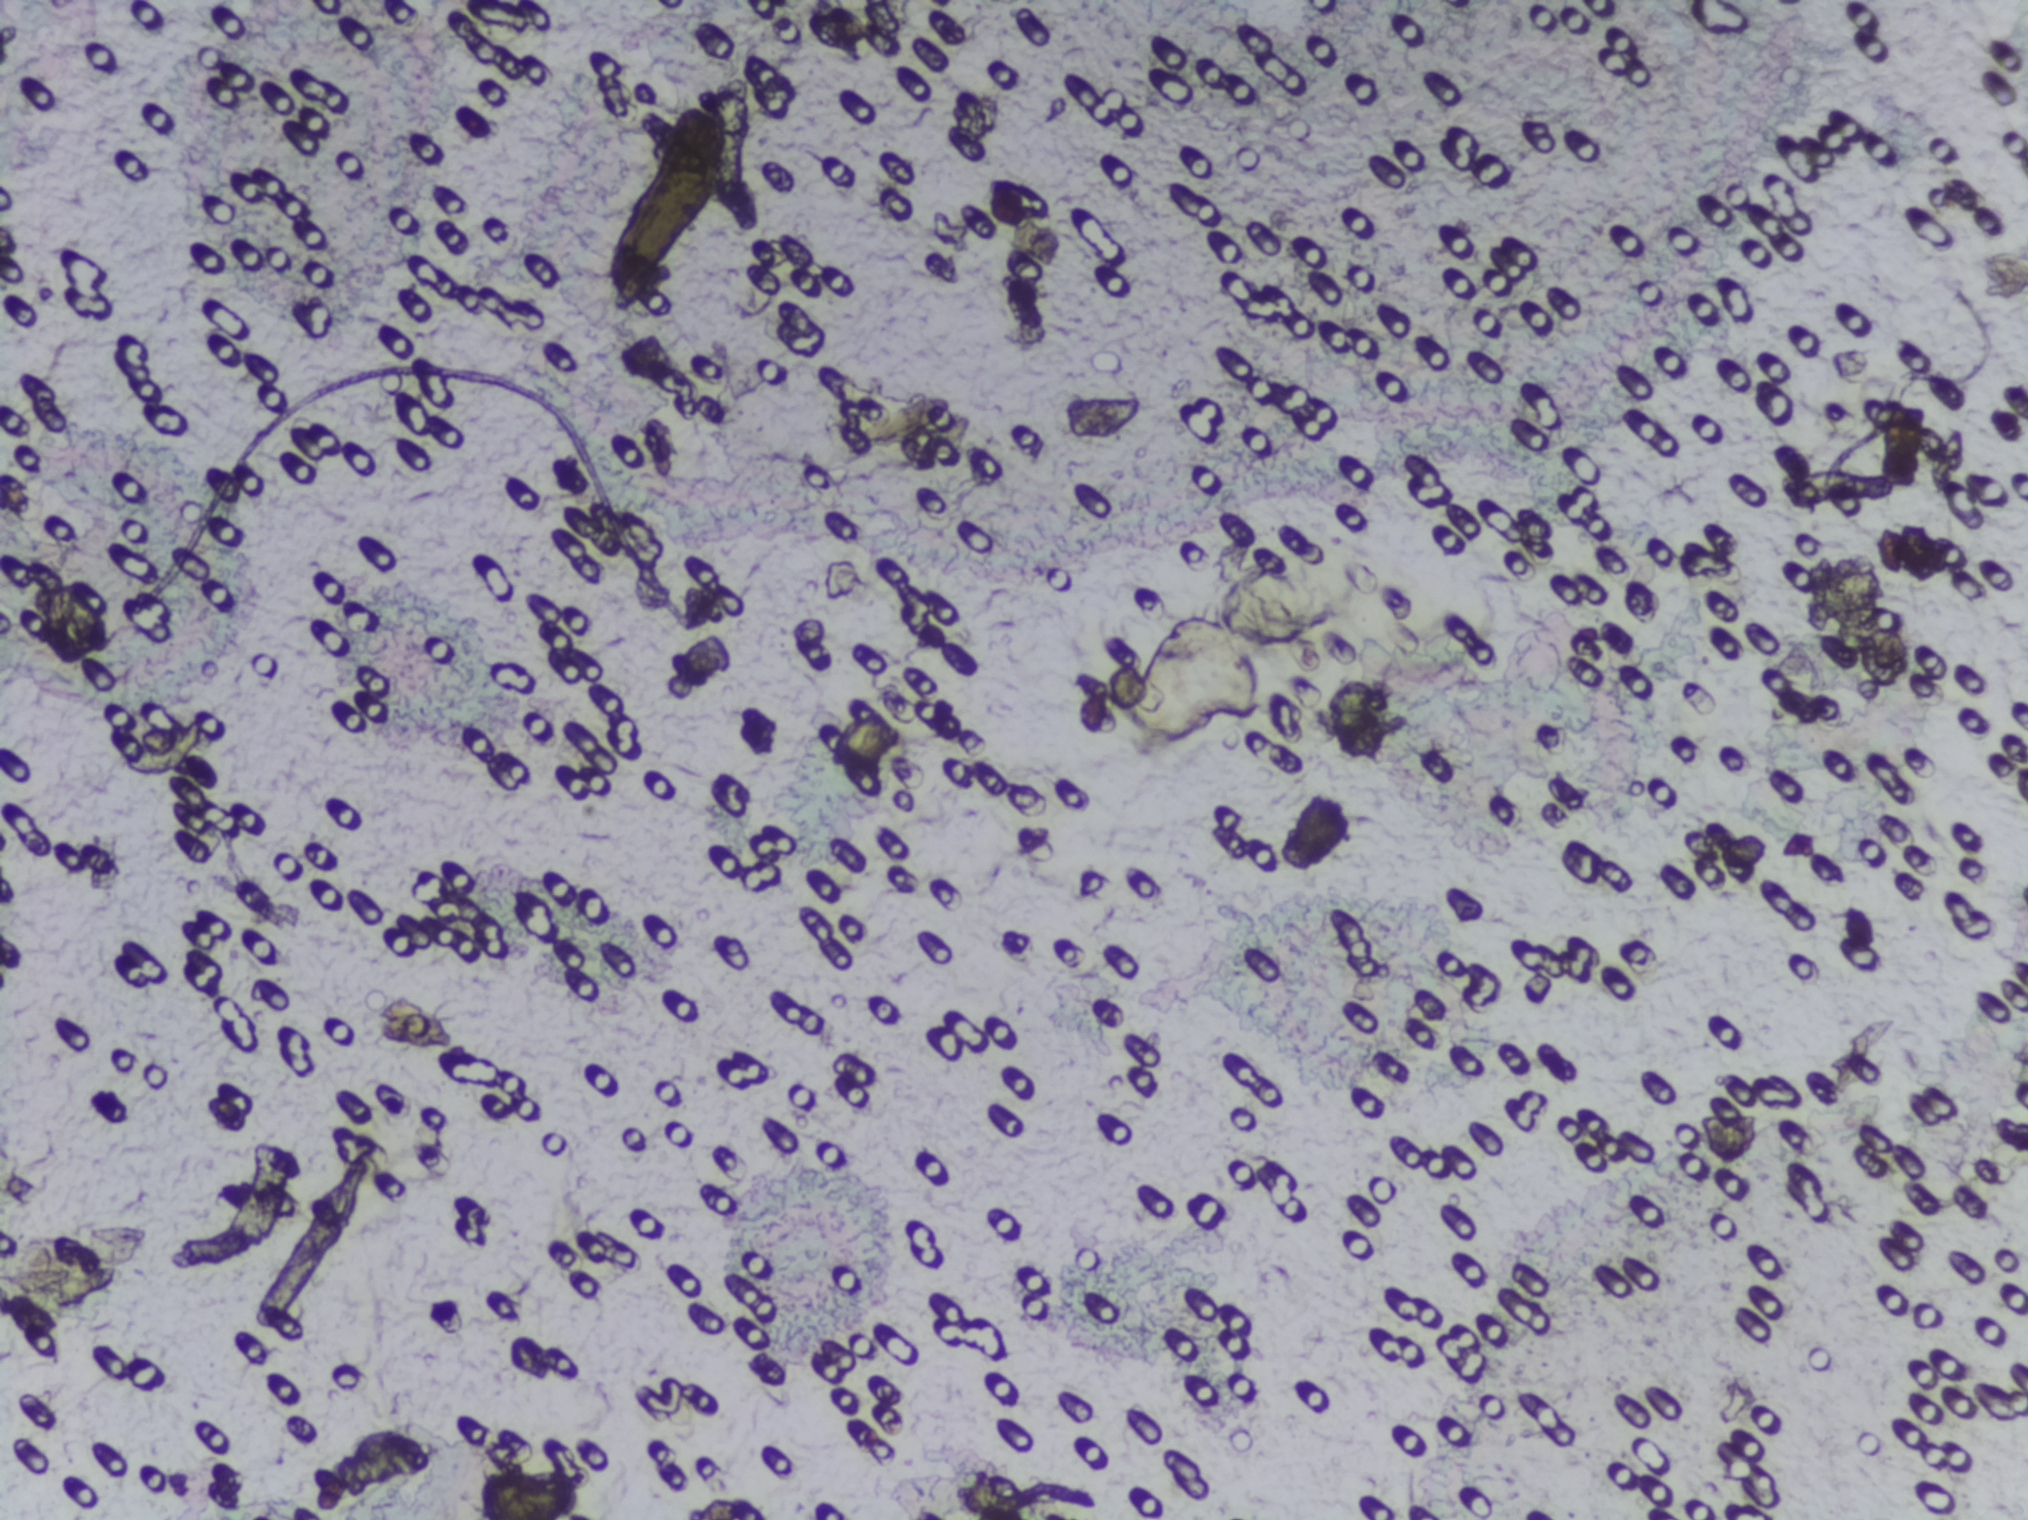
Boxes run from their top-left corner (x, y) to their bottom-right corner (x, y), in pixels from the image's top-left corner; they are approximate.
Schistosoma eggs, outlined areas: (1213, 532) to (1390, 652). A single outlined area may contain several eggs.
Urine filter membrane photographed through a 4× microscope objective. Field of view: about 1.5 mm wide and 1.1 mm high.